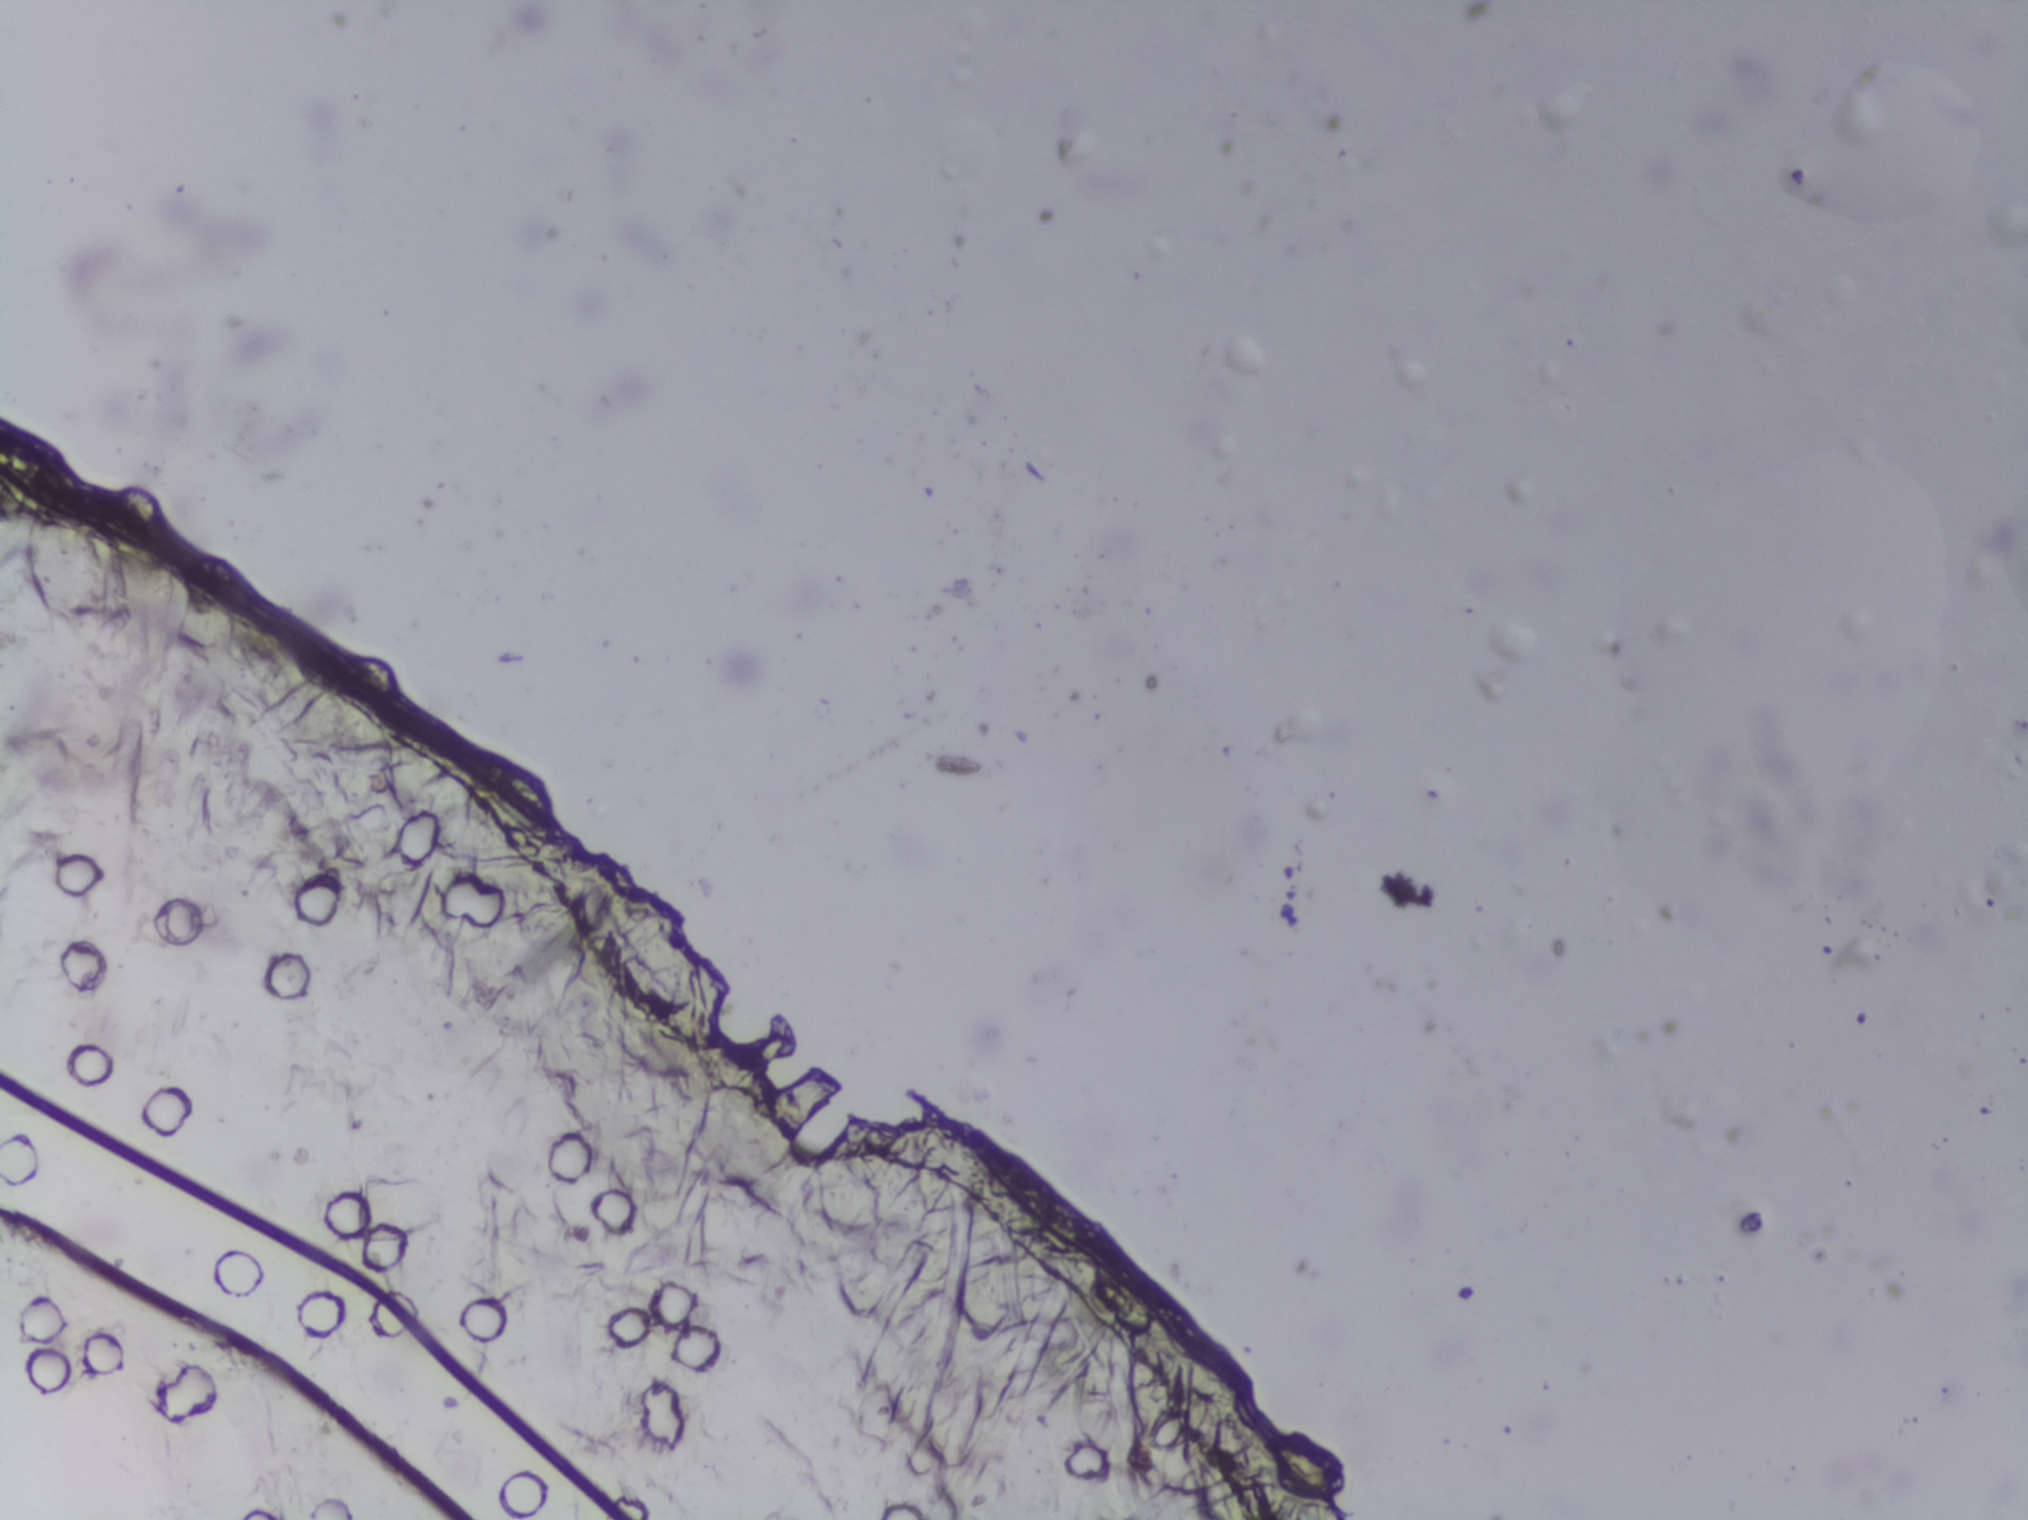
Photograph from an automated digital microscope: urine filter membrane, 4× objective.
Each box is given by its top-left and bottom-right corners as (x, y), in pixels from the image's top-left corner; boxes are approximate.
The expert annotation marks no Schistosoma egg in this field of view.